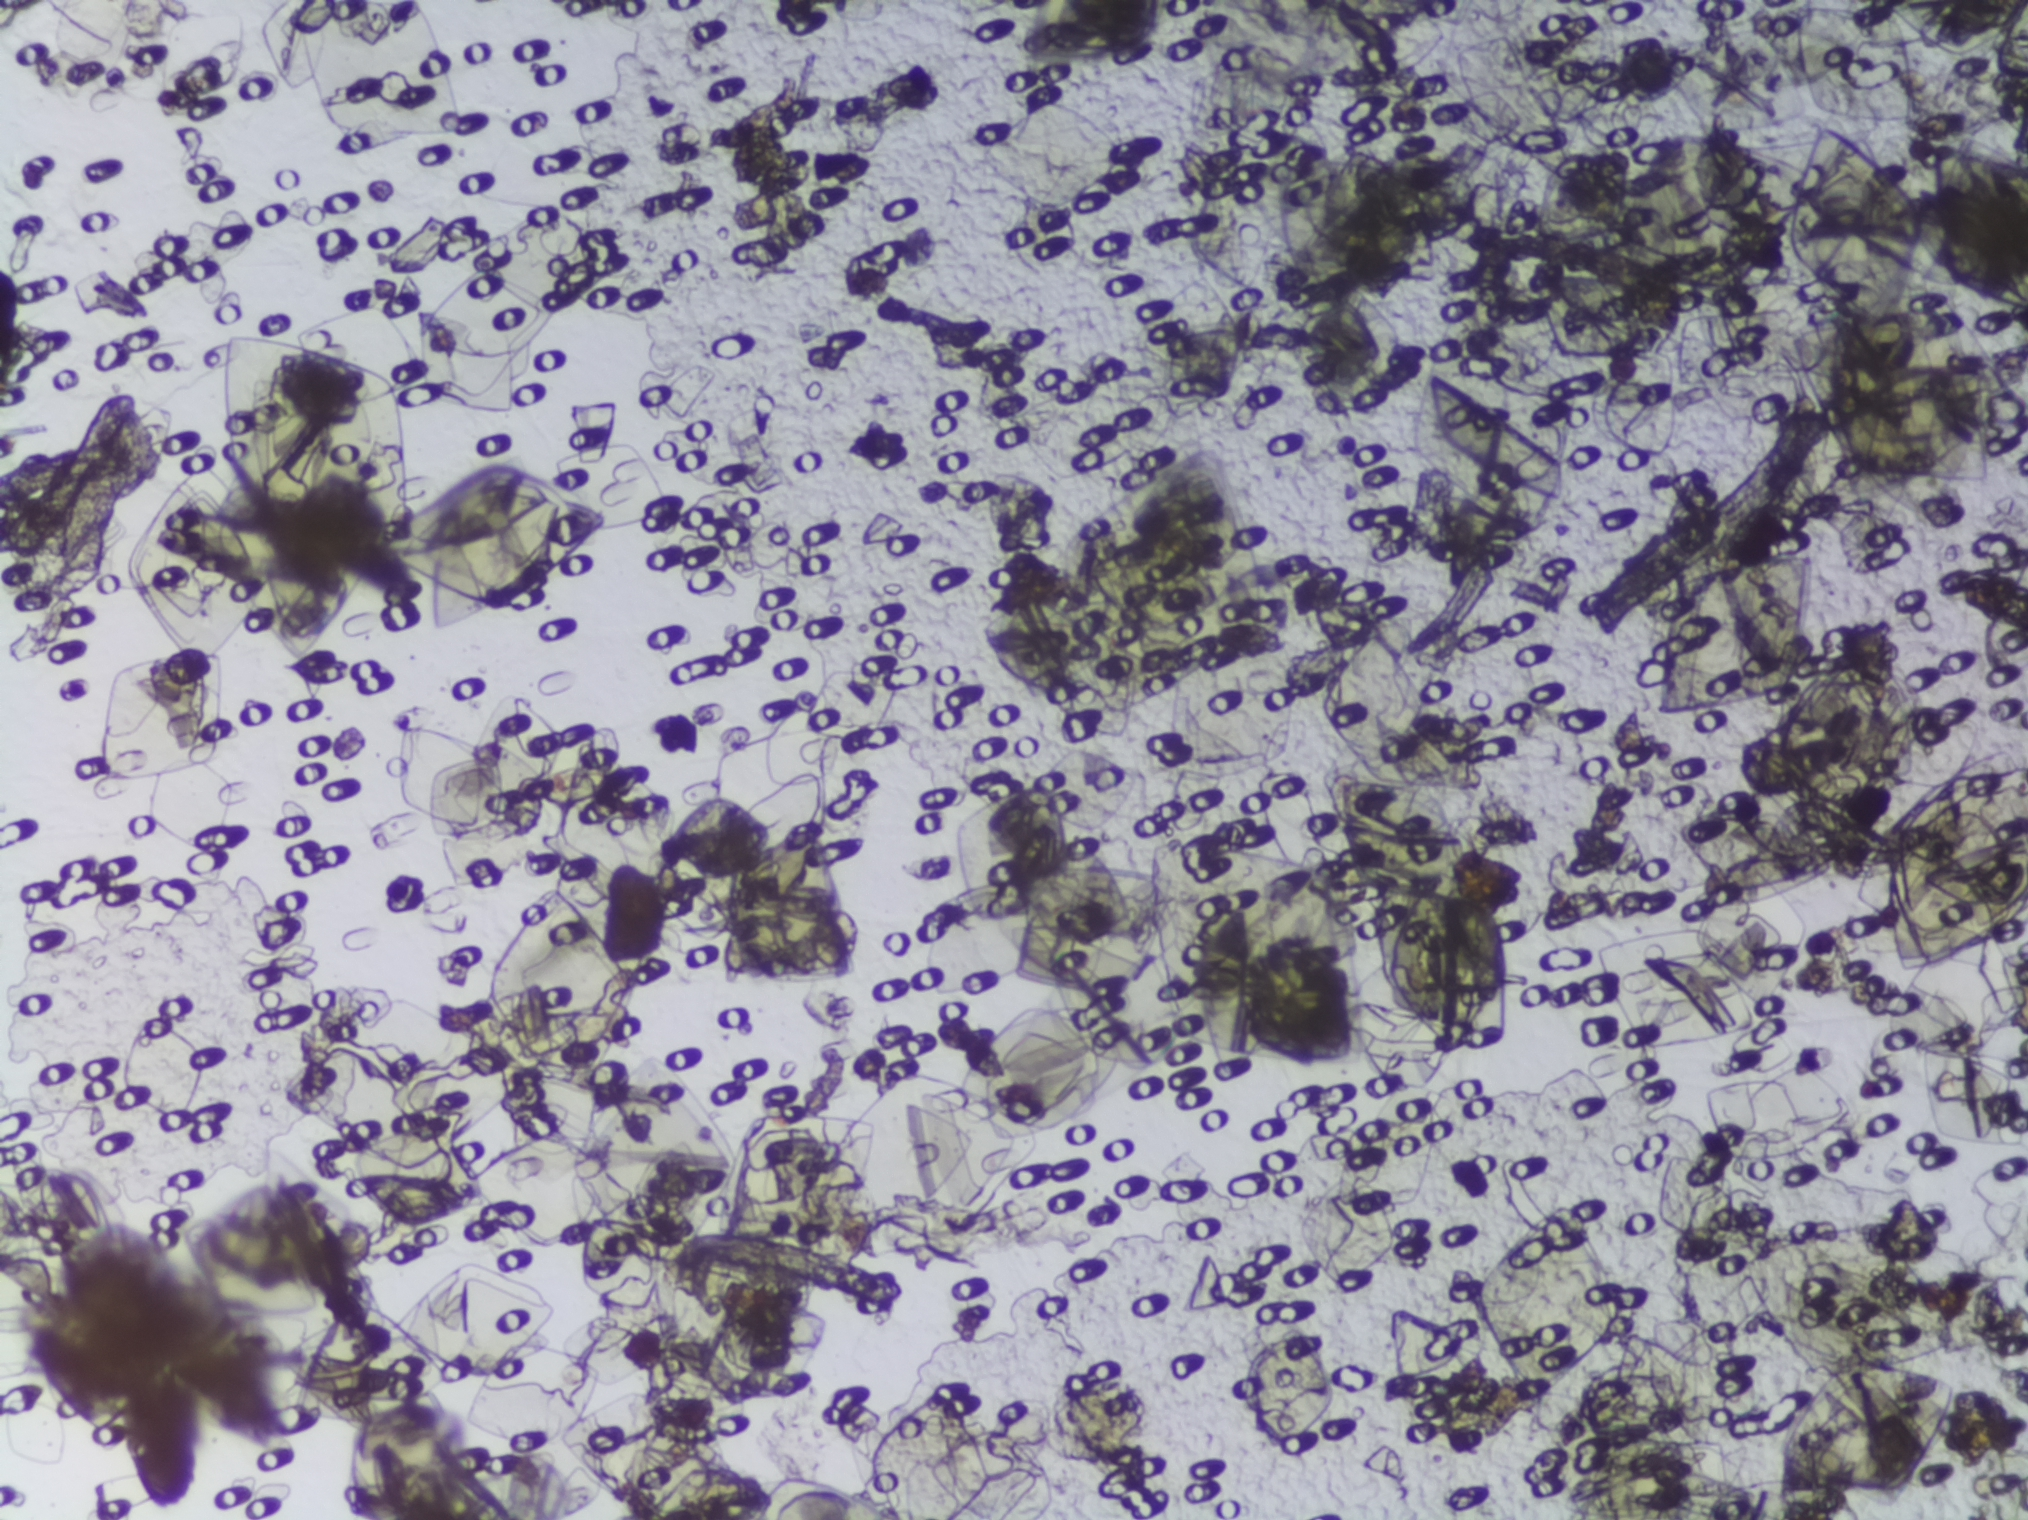
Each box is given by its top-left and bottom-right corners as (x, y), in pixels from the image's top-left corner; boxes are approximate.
No Schistosoma egg is outlined in this image's expert annotation.
One field of view of a urine filter membrane, 4× objective, 2028 × 1520 pixels. The field of view is about 1.5 mm × 1.1 mm.